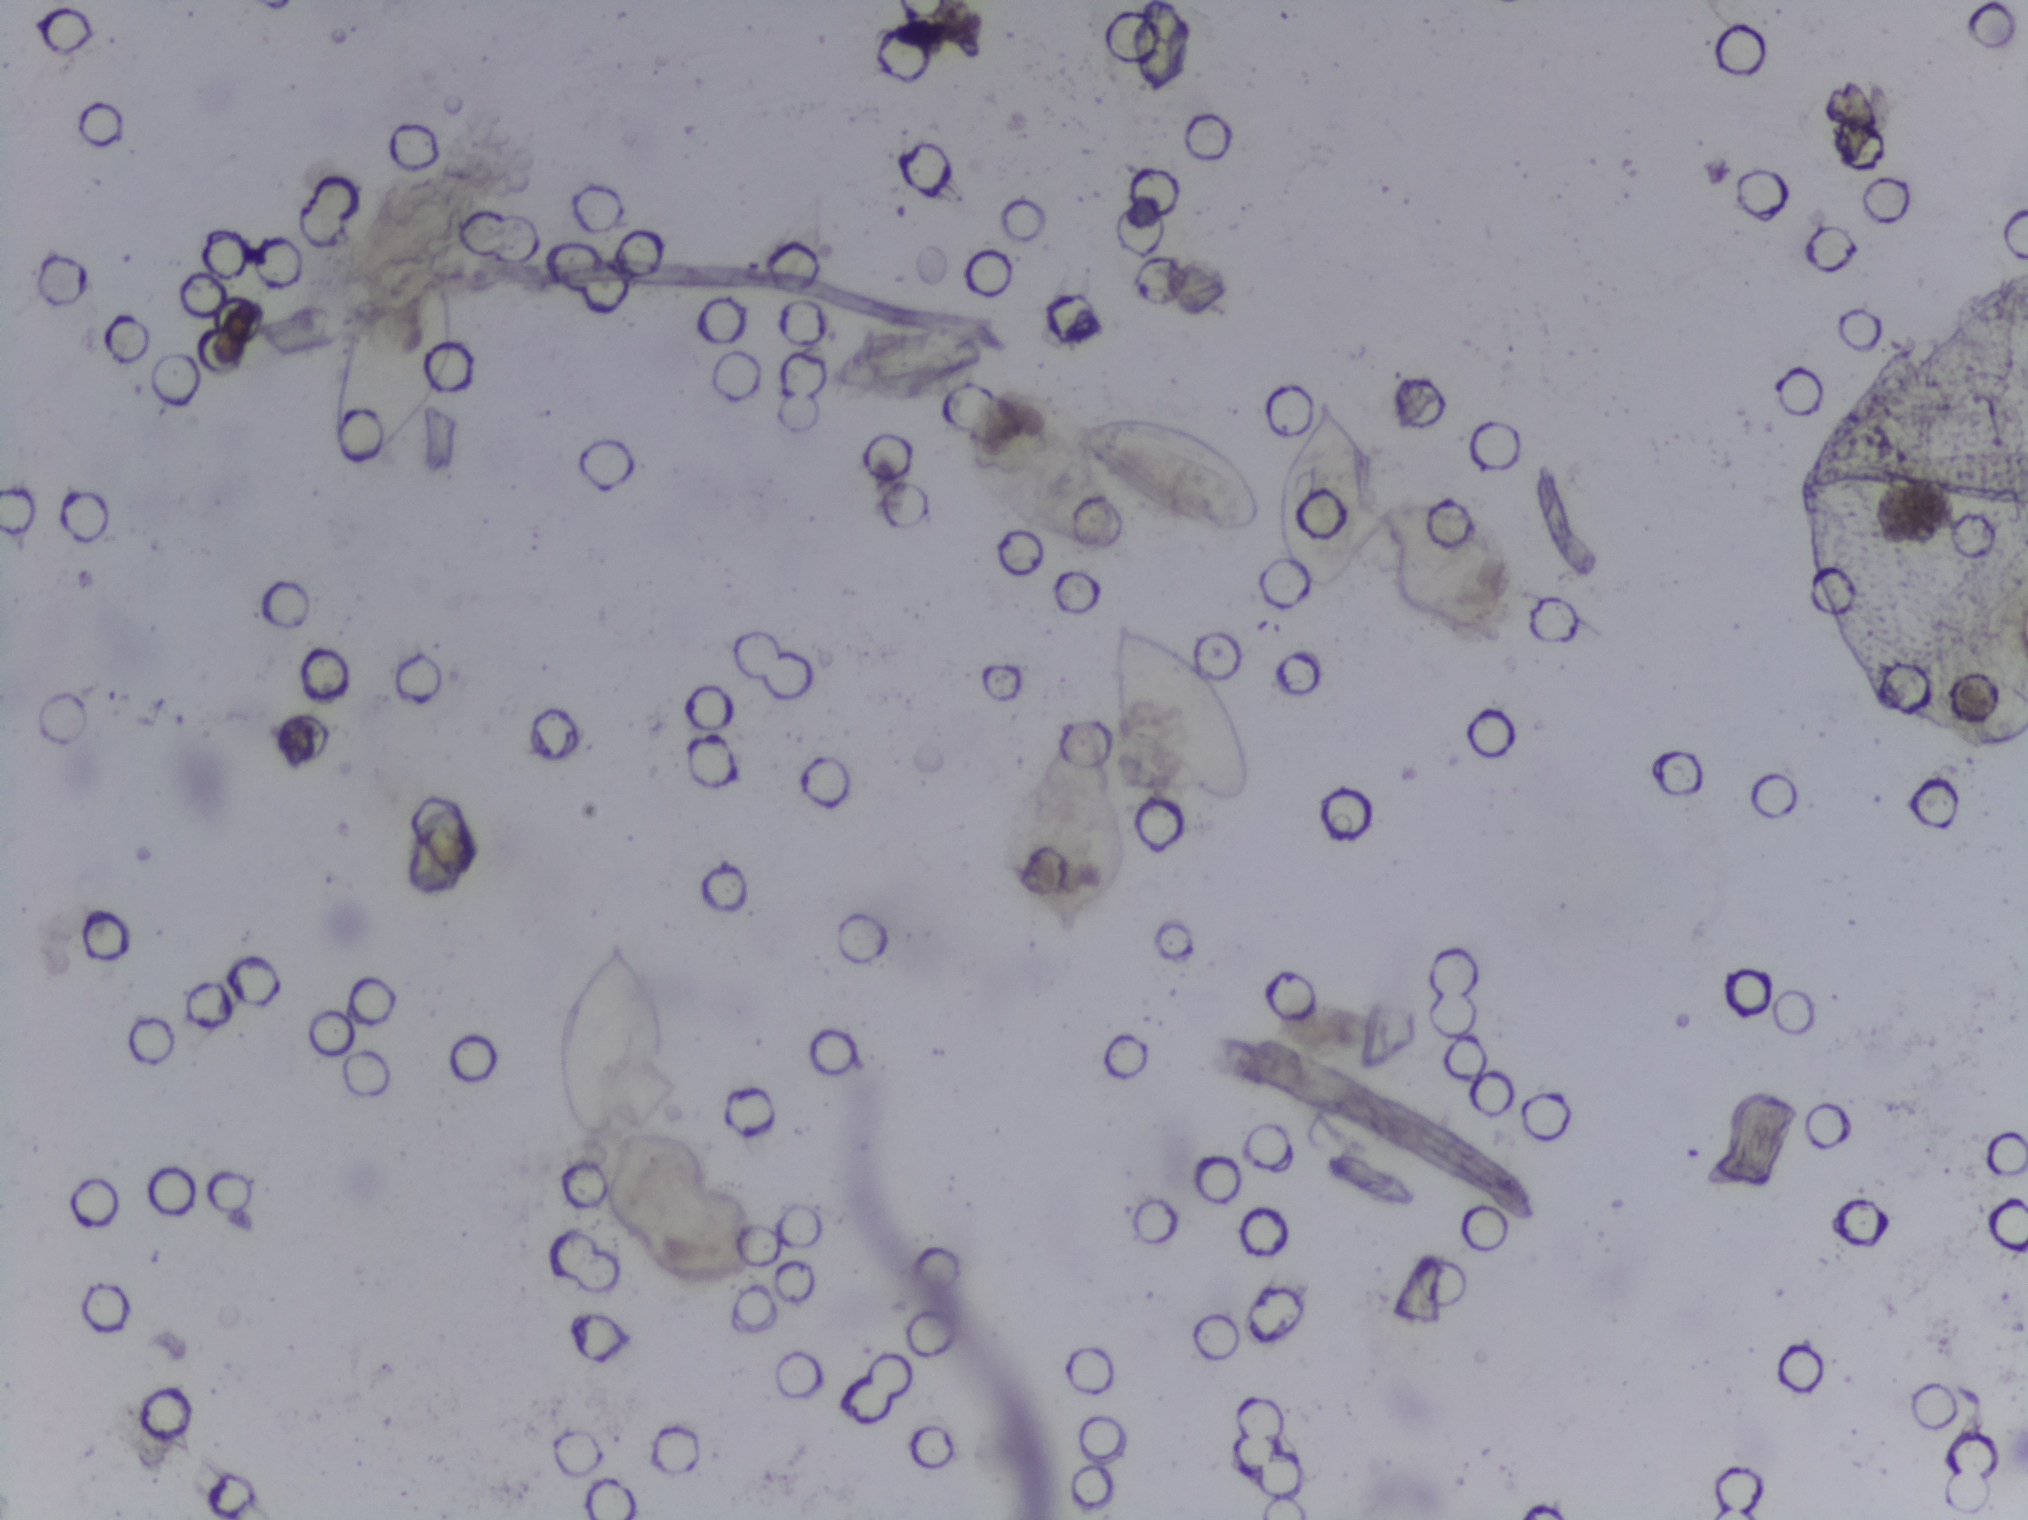
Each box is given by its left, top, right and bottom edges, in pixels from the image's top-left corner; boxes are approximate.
Schistosoma eggs are outlined in the expert annotation at (left=327, top=269, right=454, bottom=469); (left=554, top=925, right=664, bottom=1146); (left=1062, top=409, right=1264, bottom=541); (left=1107, top=615, right=1254, bottom=809); (left=1277, top=392, right=1382, bottom=599). A single outlined area may contain several eggs. A marked egg may occasionally be S. mansoni rather than S. haematobium.
One field of view of a urine filter membrane, 4× objective, 2028 × 1520 pixels. The field of view is about 1.5 mm × 1.1 mm.